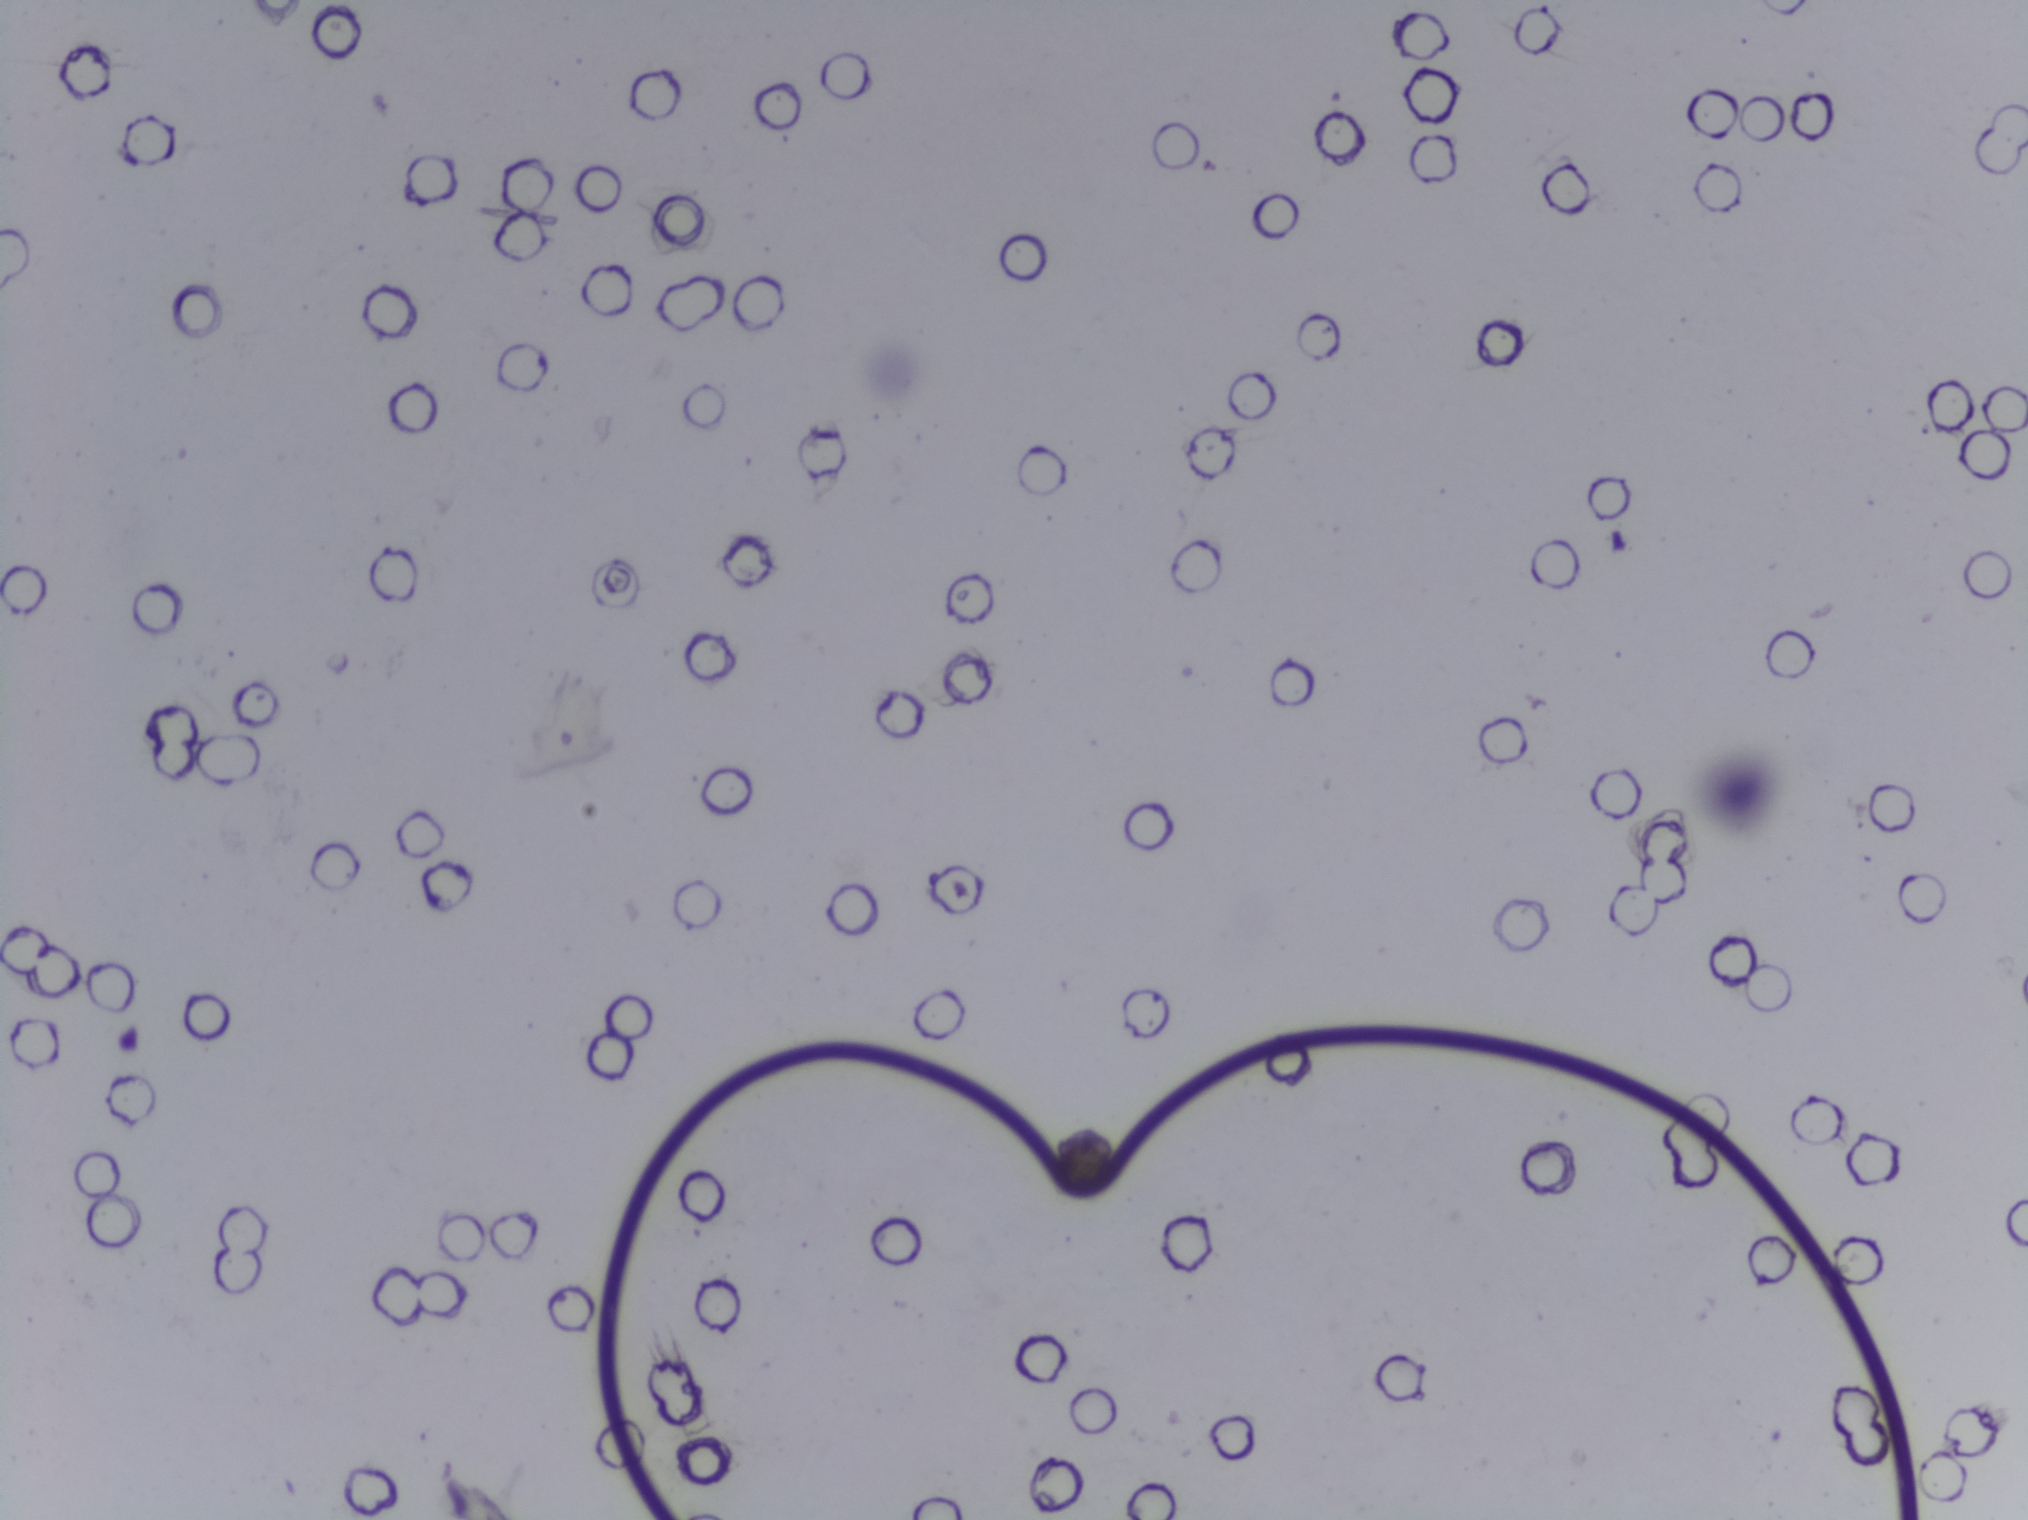
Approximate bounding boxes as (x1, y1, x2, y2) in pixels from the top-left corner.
The expert annotation marks no Schistosoma egg in this field of view.
Photomicrograph of a urine filtration membrane, 4× objective. The field of view is about 1.5 mm × 1.1 mm.